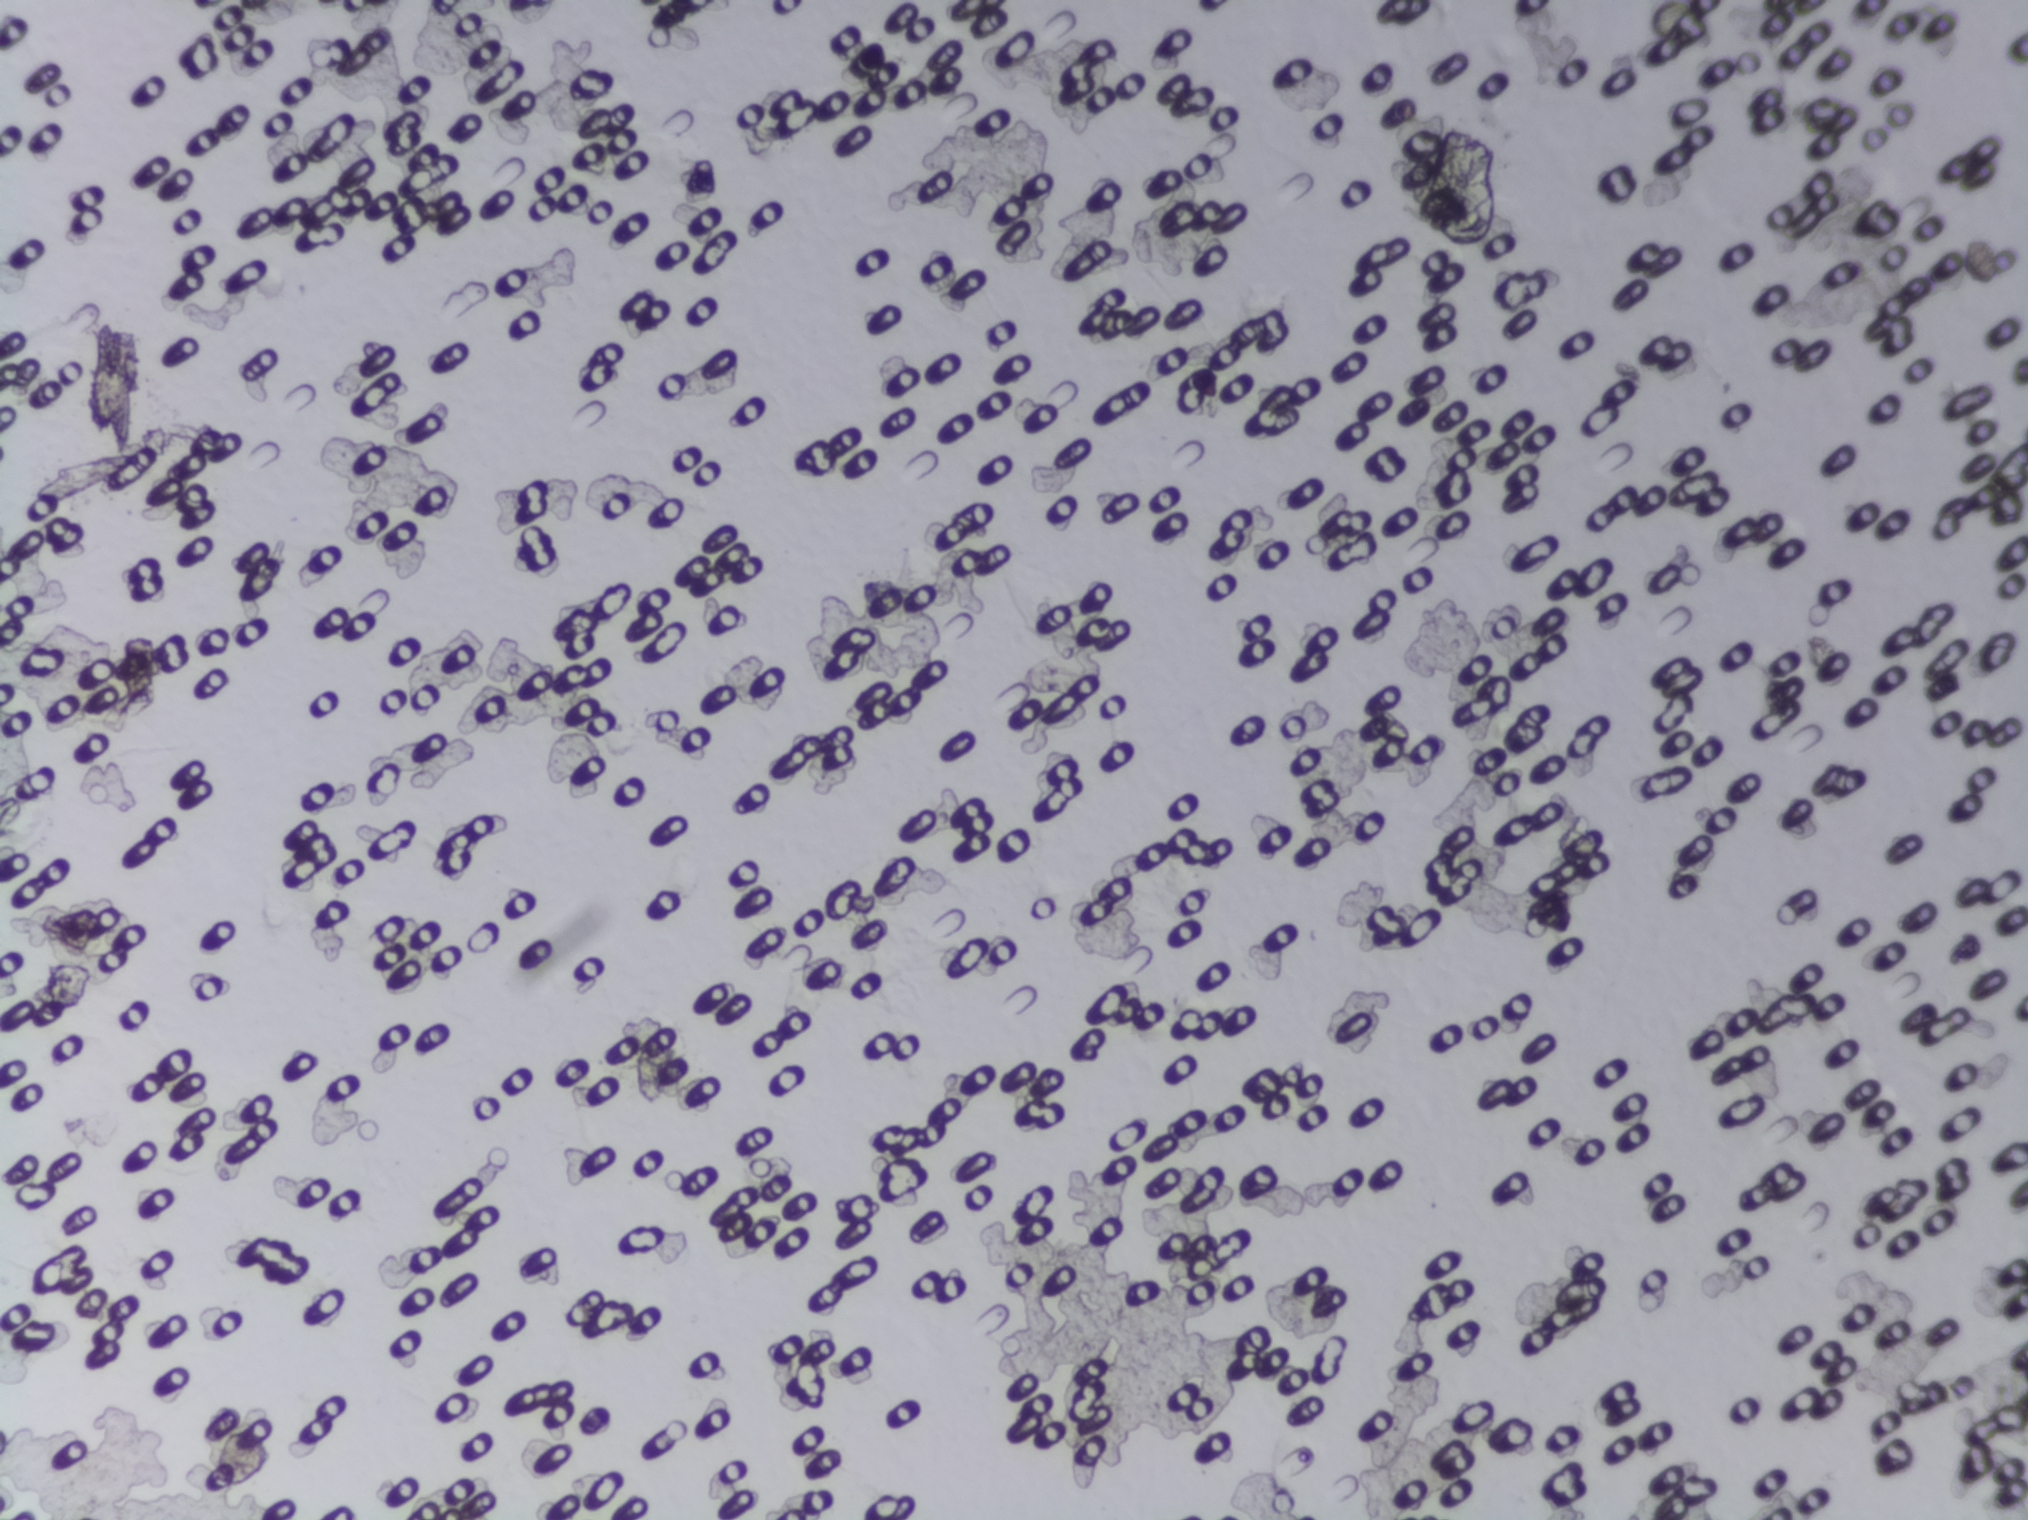
Photomicrograph of a urine filtration membrane, 4× objective. The field of view is about 1.5 mm × 1.1 mm.
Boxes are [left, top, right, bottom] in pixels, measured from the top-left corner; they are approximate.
The expert annotation marks no Schistosoma egg in this field of view.